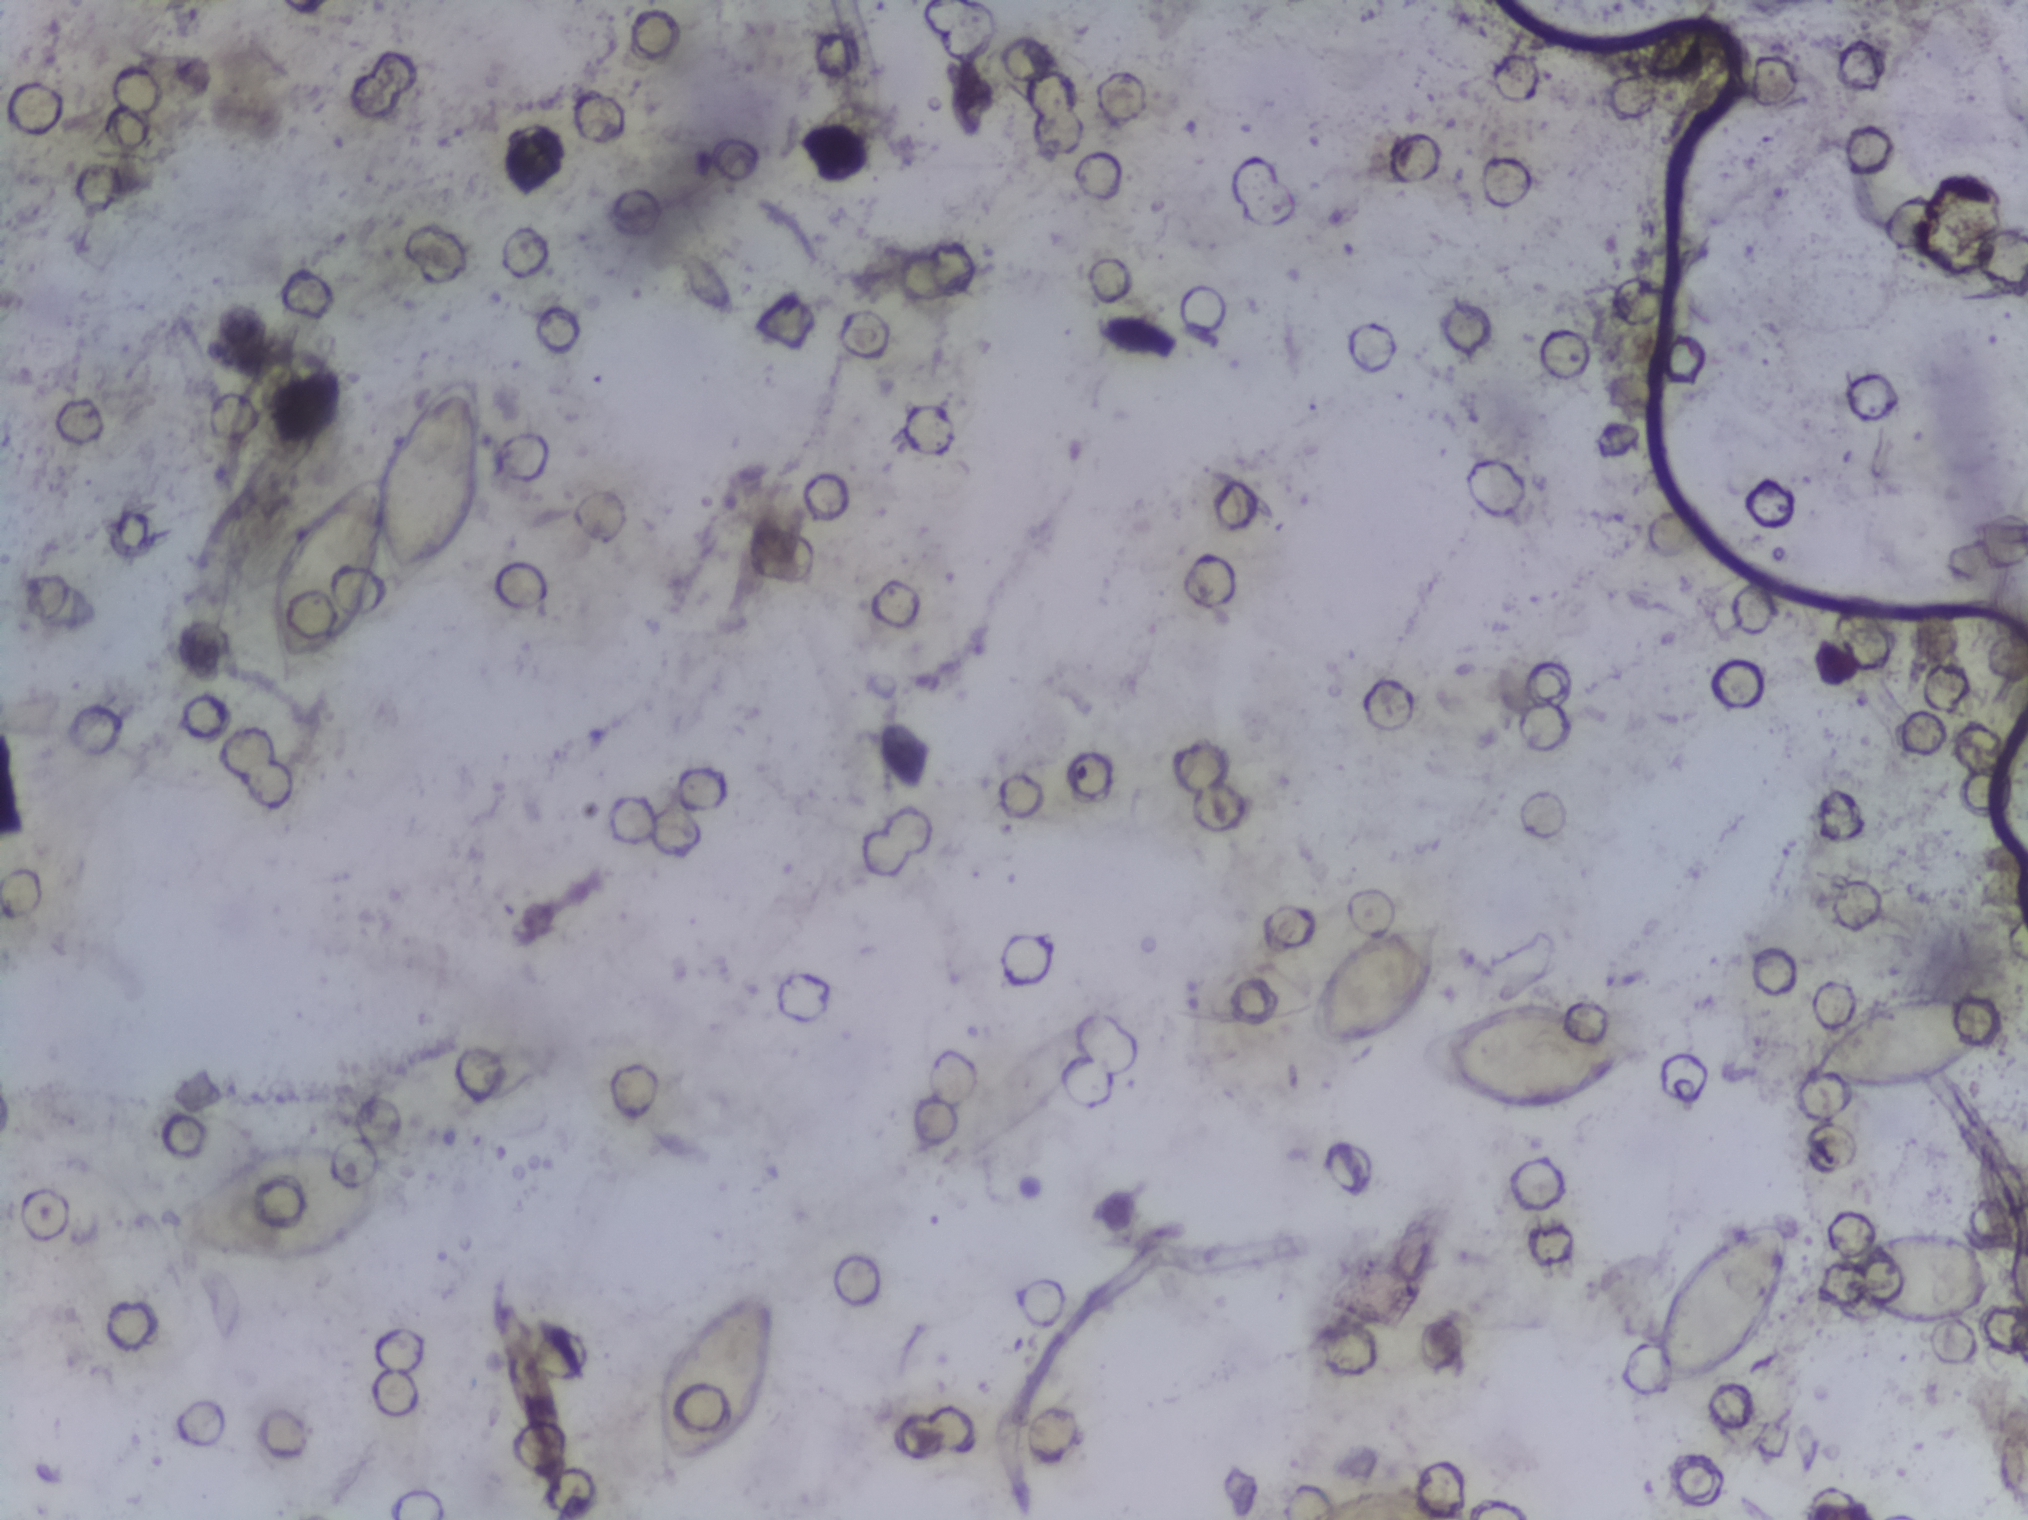
Urine filtration membrane under a 4× objective, photographed by an automated digital microscope.
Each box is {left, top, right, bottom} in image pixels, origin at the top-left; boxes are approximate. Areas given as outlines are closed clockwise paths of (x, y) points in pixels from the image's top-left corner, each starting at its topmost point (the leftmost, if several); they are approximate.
Areas outlined as Schistosoma eggs: box {167, 1140, 420, 1261}; outline (465, 377), (477, 378), (487, 433), (466, 536), (417, 584), (395, 589), (384, 570), (369, 610), (290, 686), (279, 674), (270, 634), (278, 543), (327, 497), (376, 473), (401, 423), (434, 393); box {651, 1286, 776, 1485}; box {1302, 915, 1449, 1048}; box {1414, 993, 1654, 1112}; box {1643, 1206, 1791, 1395}; box {1799, 983, 2027, 1095} (reaching the right edge of the frame); box {1821, 1221, 2019, 1335}. Eggs that touch can end up inside the same outlined area.